Urine filter membrane photographed through a 4× microscope objective. The image covers about 1.5 × 1.1 mm of the membrane.
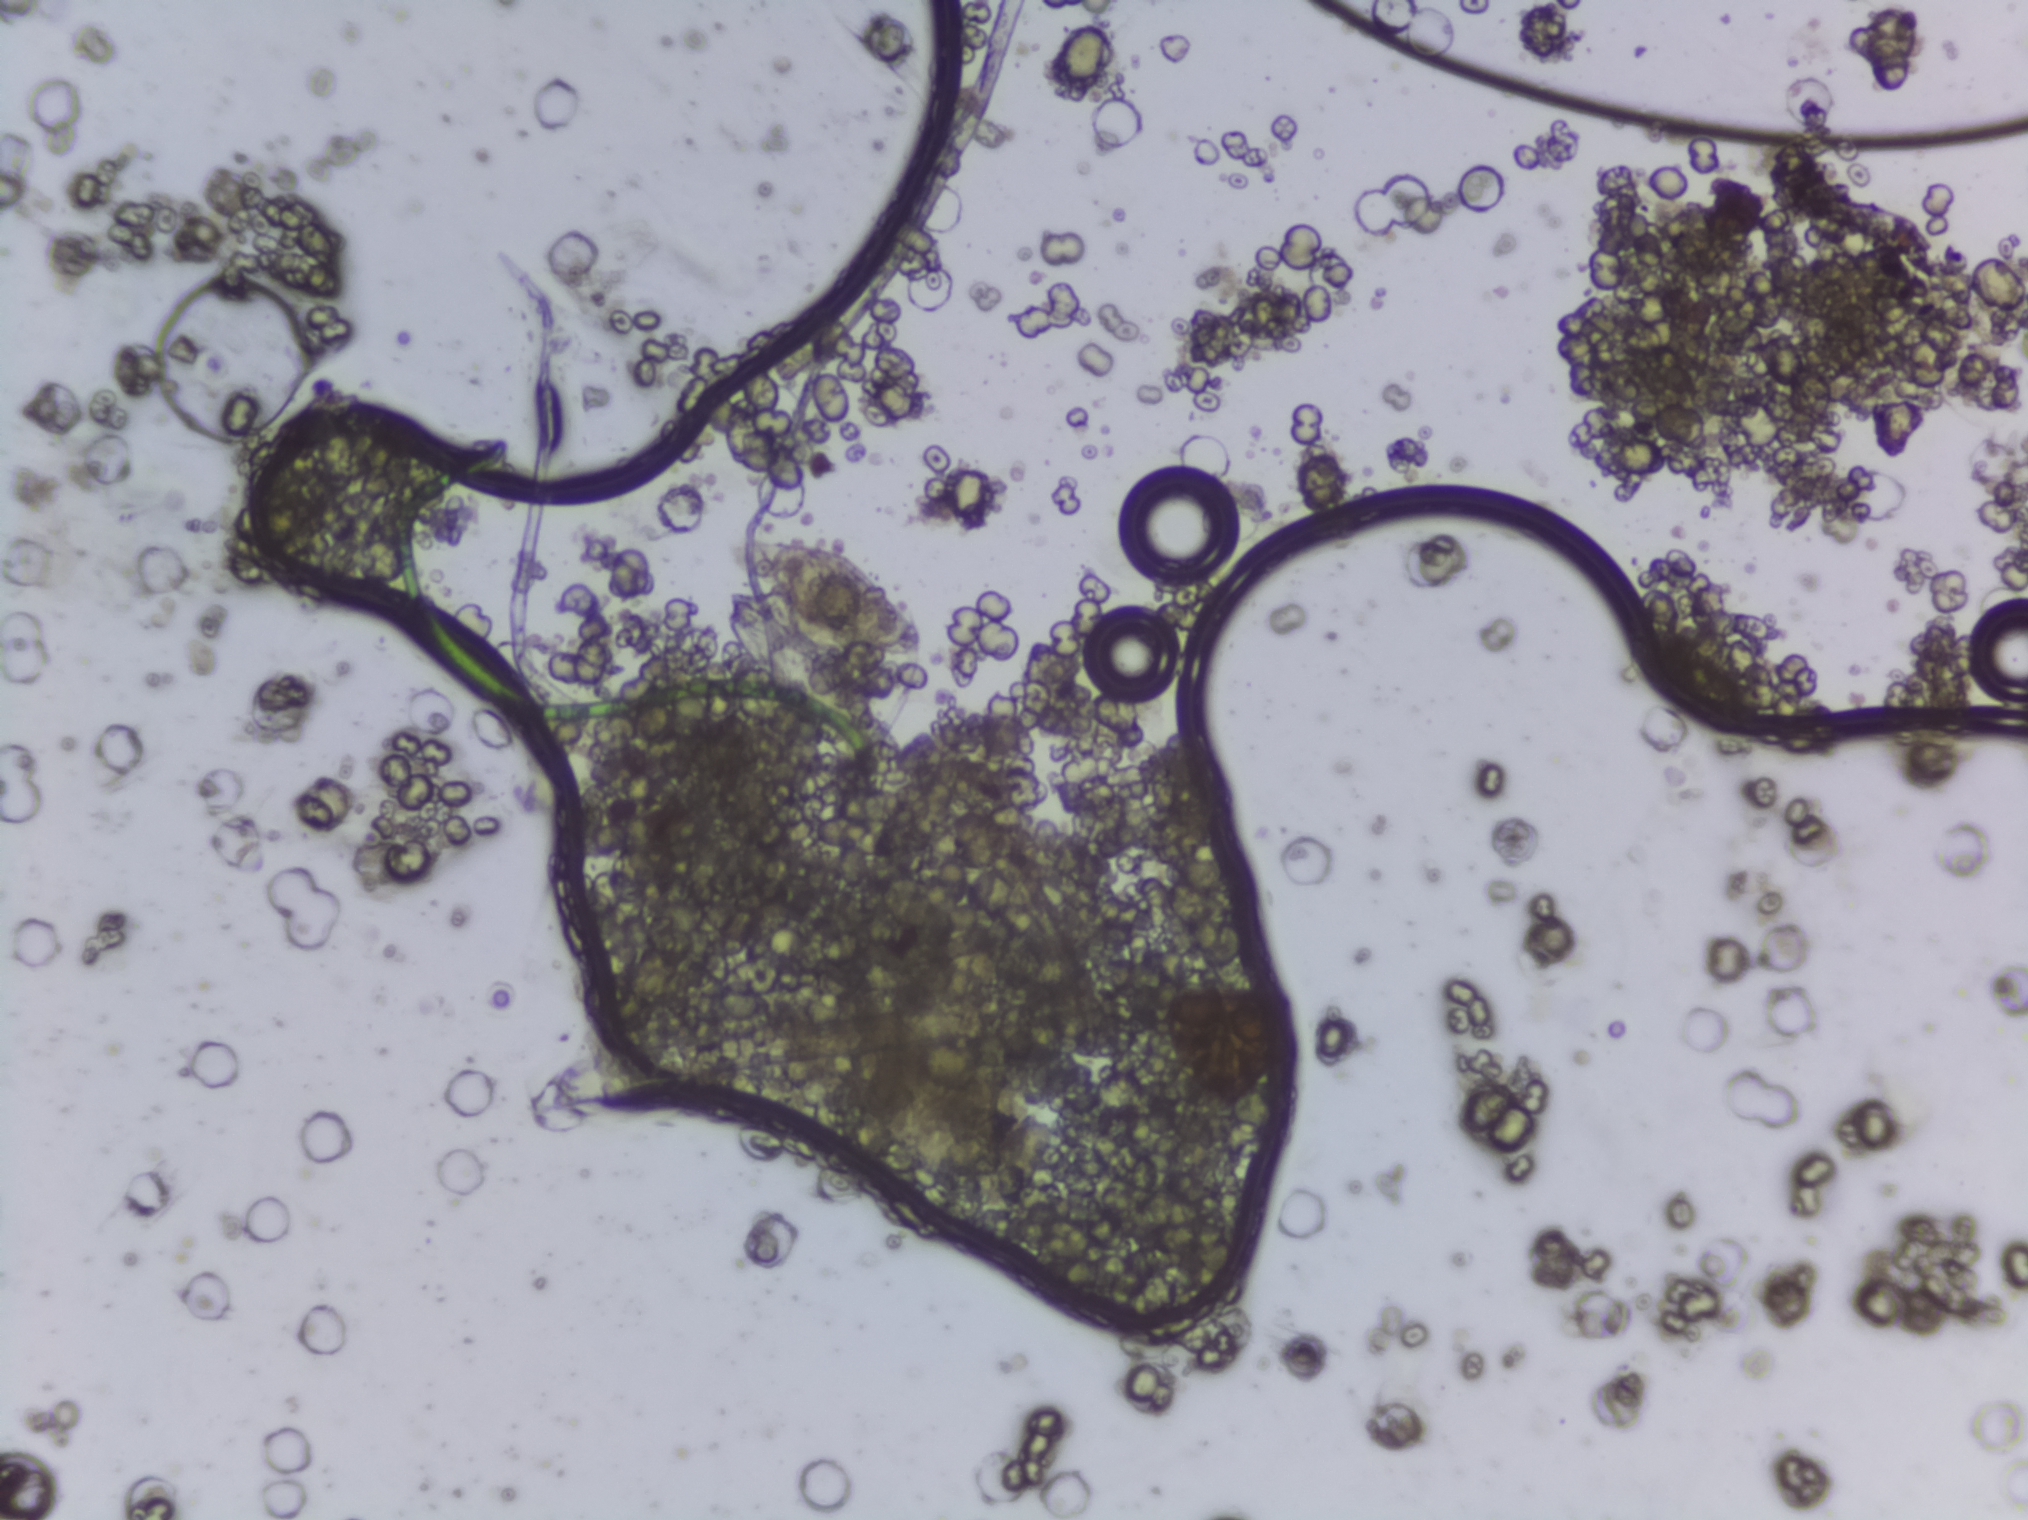
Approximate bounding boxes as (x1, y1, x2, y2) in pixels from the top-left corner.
Outlined Schistosoma egg areas, left to right:
1. (494, 637, 627, 748)
2. (747, 535, 923, 746)
A single outlined area may contain several eggs.